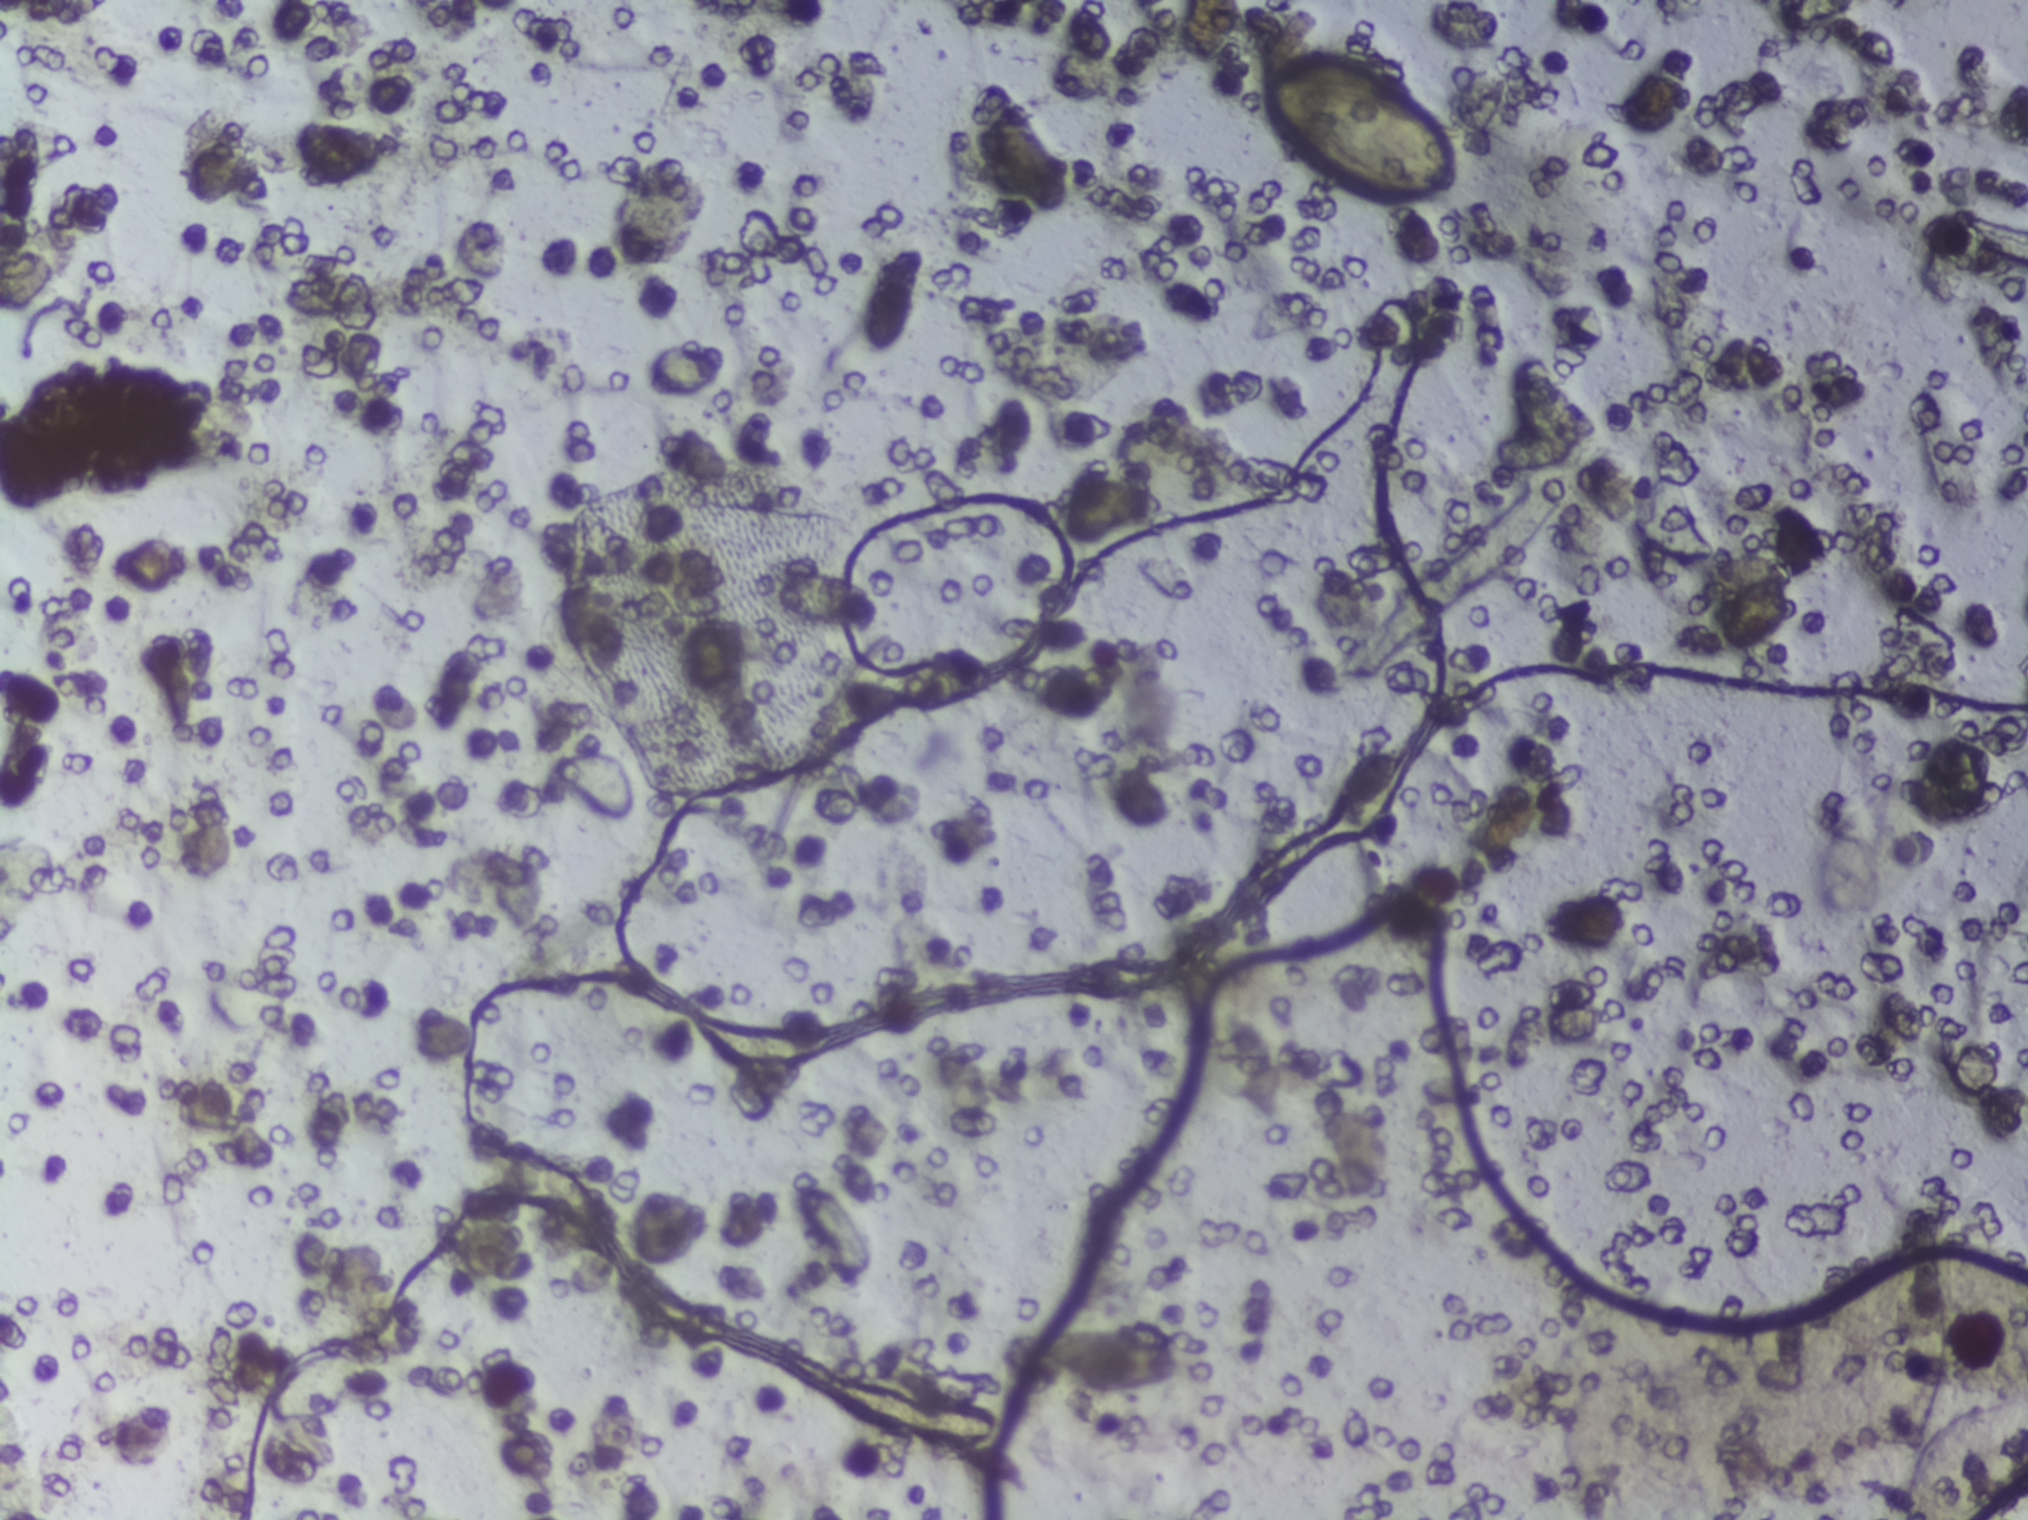
Urine filter membrane photographed through a 4× microscope objective. Field of view: about 1.5 mm wide and 1.1 mm high.
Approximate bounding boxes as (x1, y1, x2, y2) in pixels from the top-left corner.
Schistosoma egg areas, outlined: (1266, 73, 1454, 202); (1903, 1399, 2027, 1519) (reaching the right and bottom edges of the frame). Eggs that touch can end up inside the same outlined area.